Photograph from an automated digital microscope: urine filter membrane, 4× objective. Field of view: about 1.5 mm wide and 1.1 mm high.
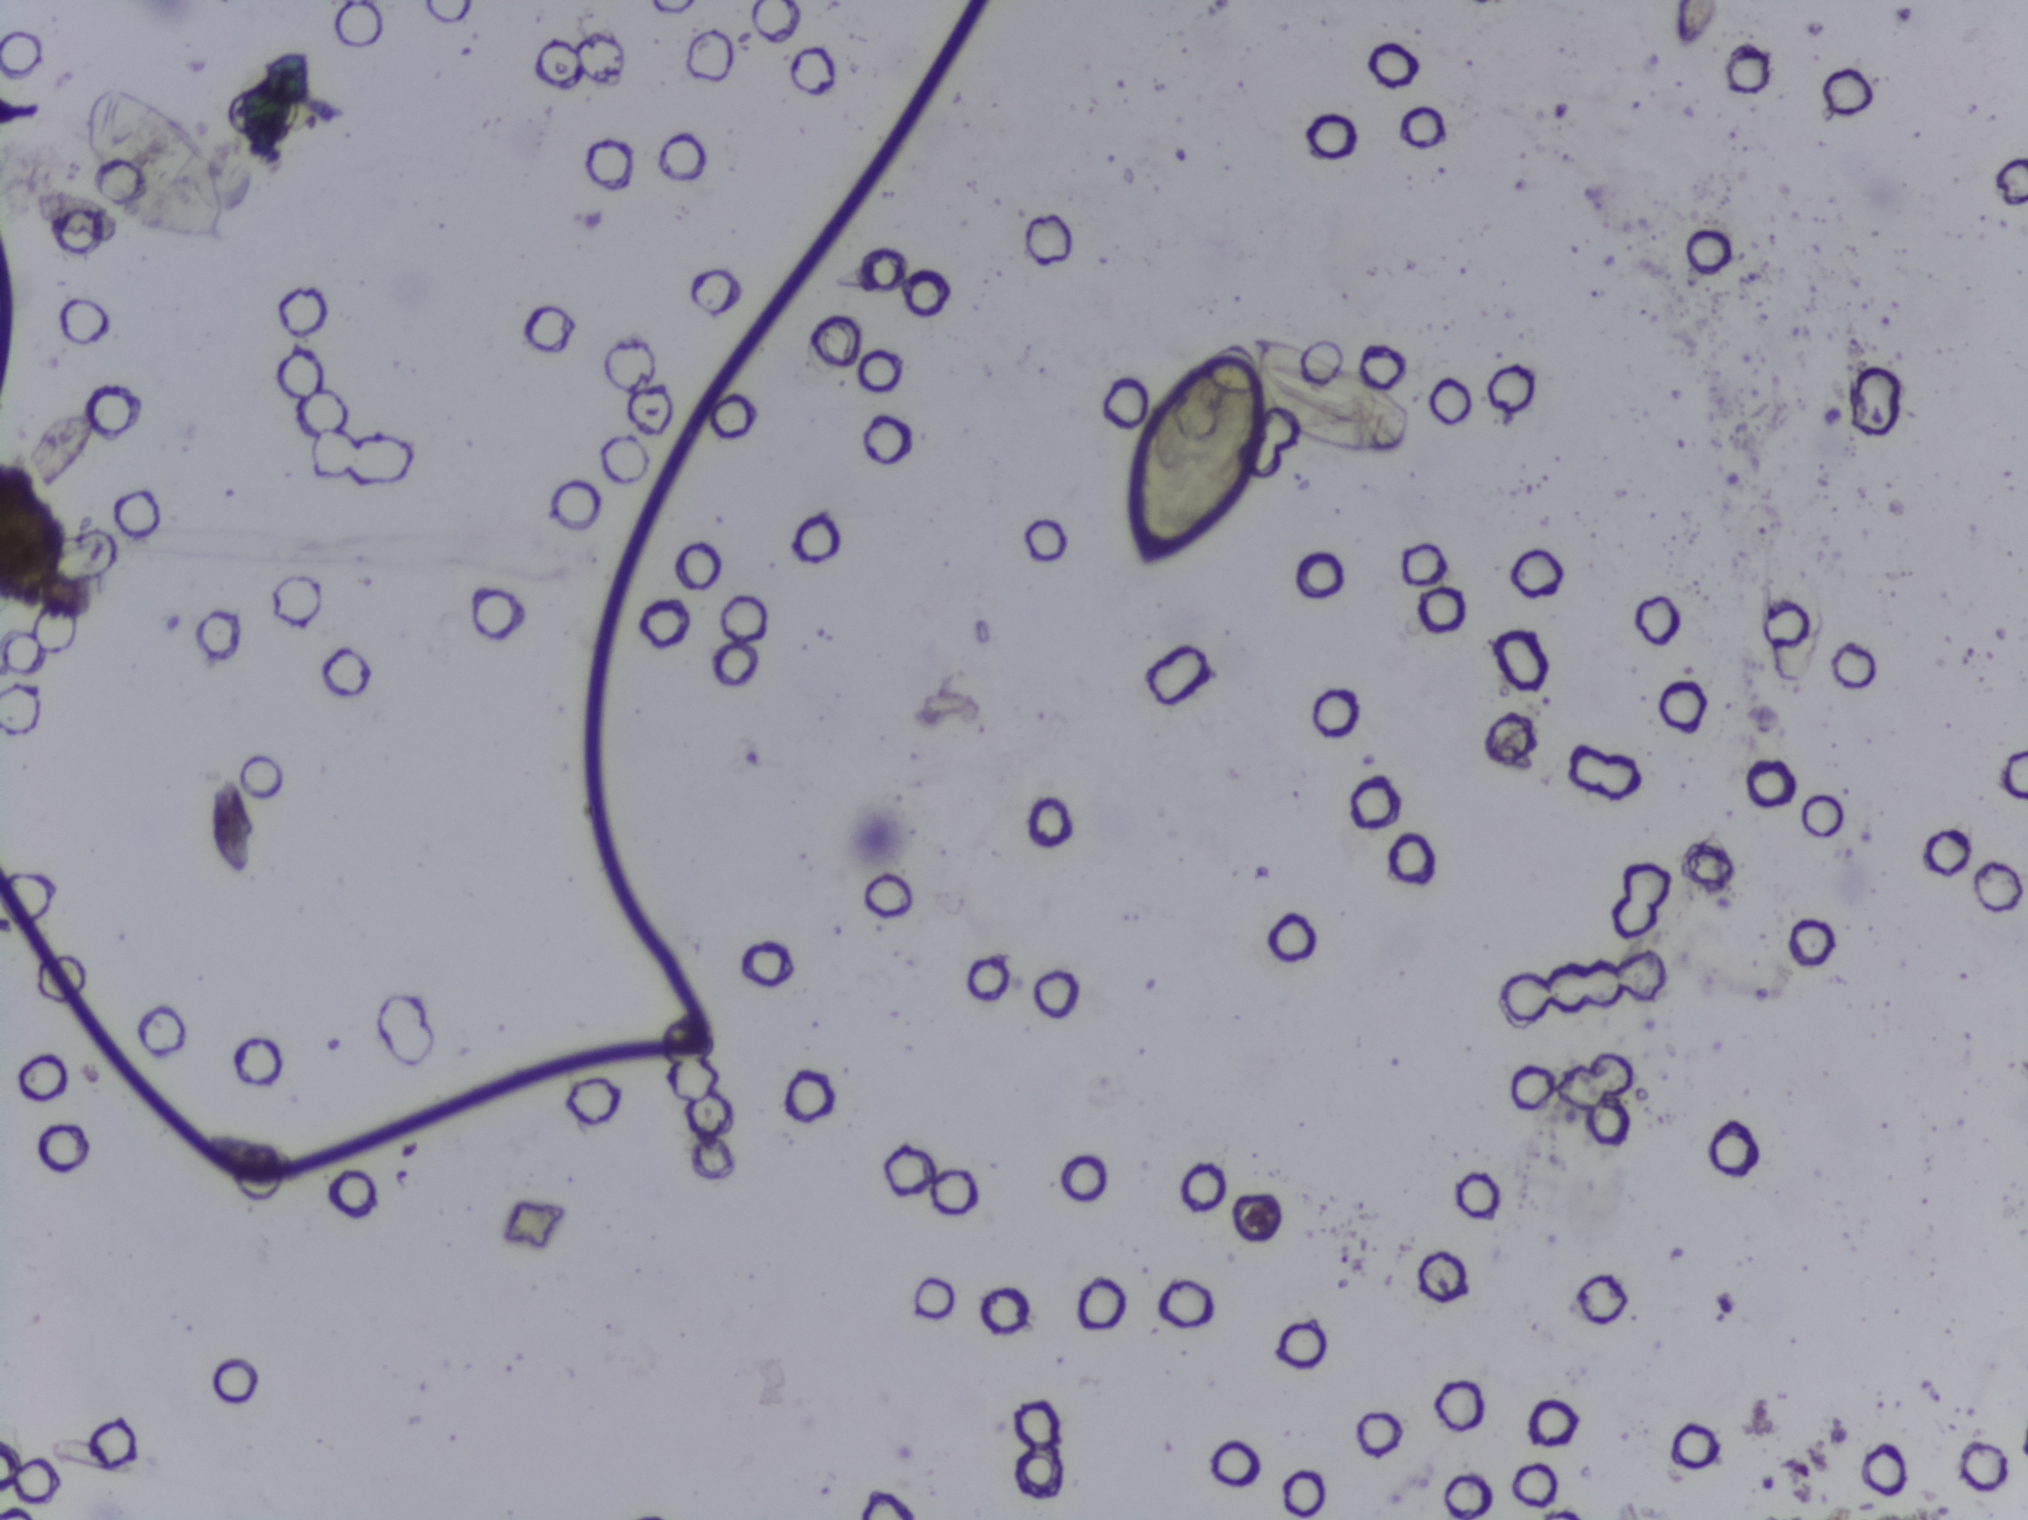
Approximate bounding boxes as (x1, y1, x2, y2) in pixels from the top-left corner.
Two areas of this image are outlined as Schistosoma eggs, from left to right: (85, 82, 231, 245) and (1128, 331, 1415, 565). Eggs that touch can end up inside the same outlined area.